Photograph from an automated digital microscope: urine filter membrane, 4× objective.
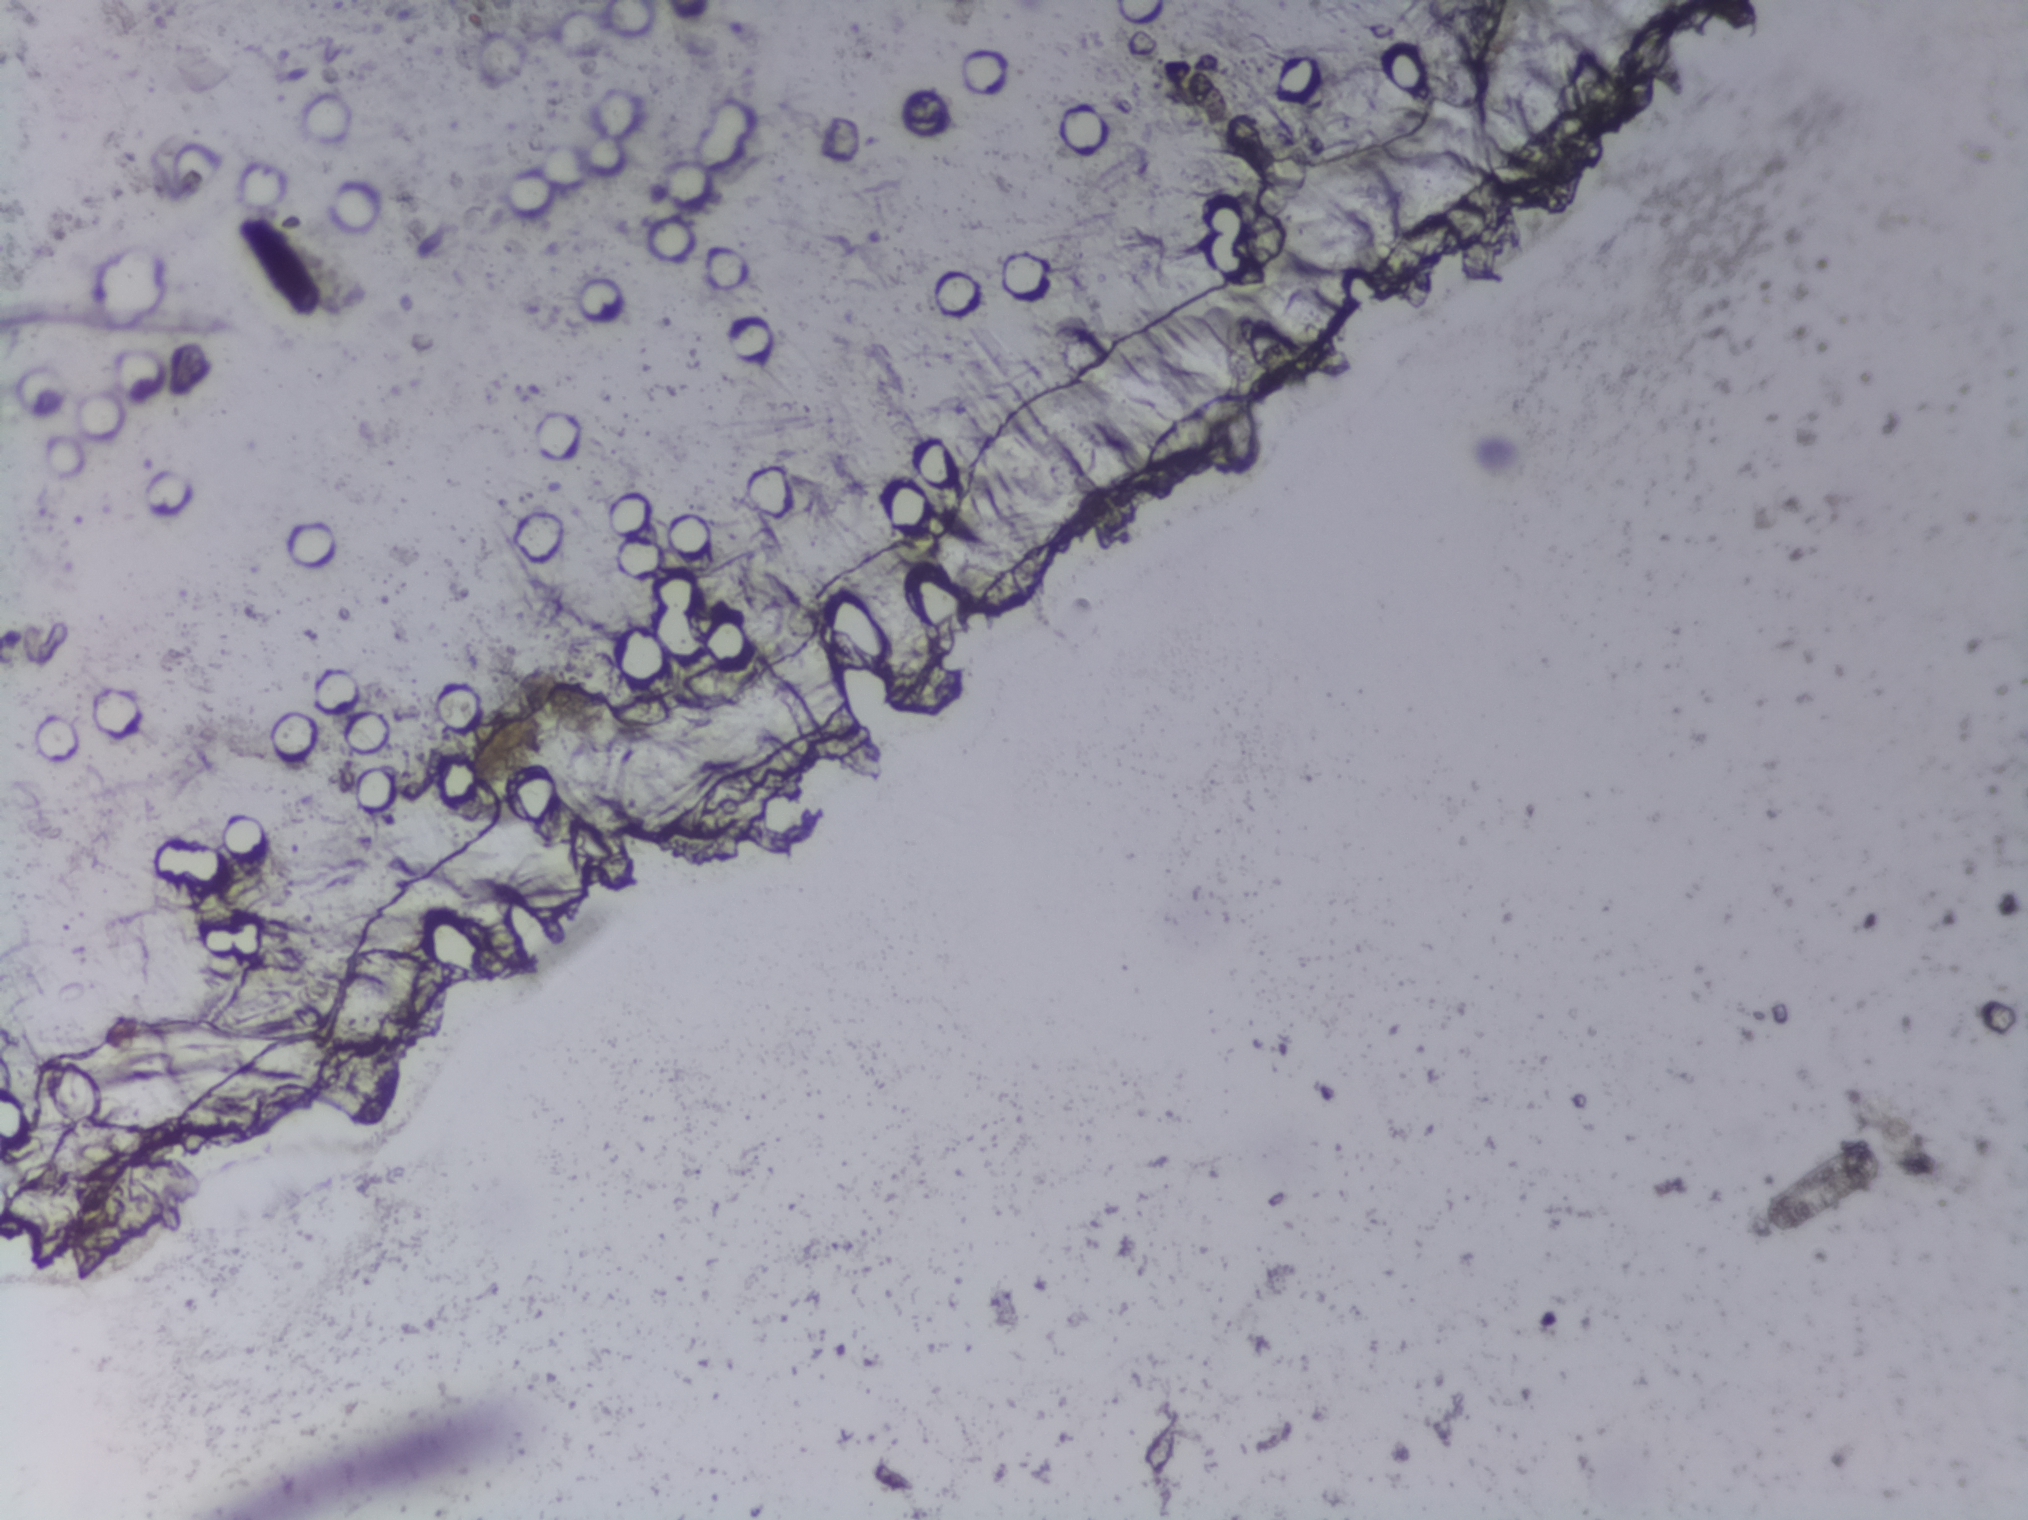
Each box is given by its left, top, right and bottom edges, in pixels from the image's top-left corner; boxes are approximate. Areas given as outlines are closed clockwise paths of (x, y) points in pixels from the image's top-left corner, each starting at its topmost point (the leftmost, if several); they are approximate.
No Schistosoma egg is outlined in this image's expert annotation.